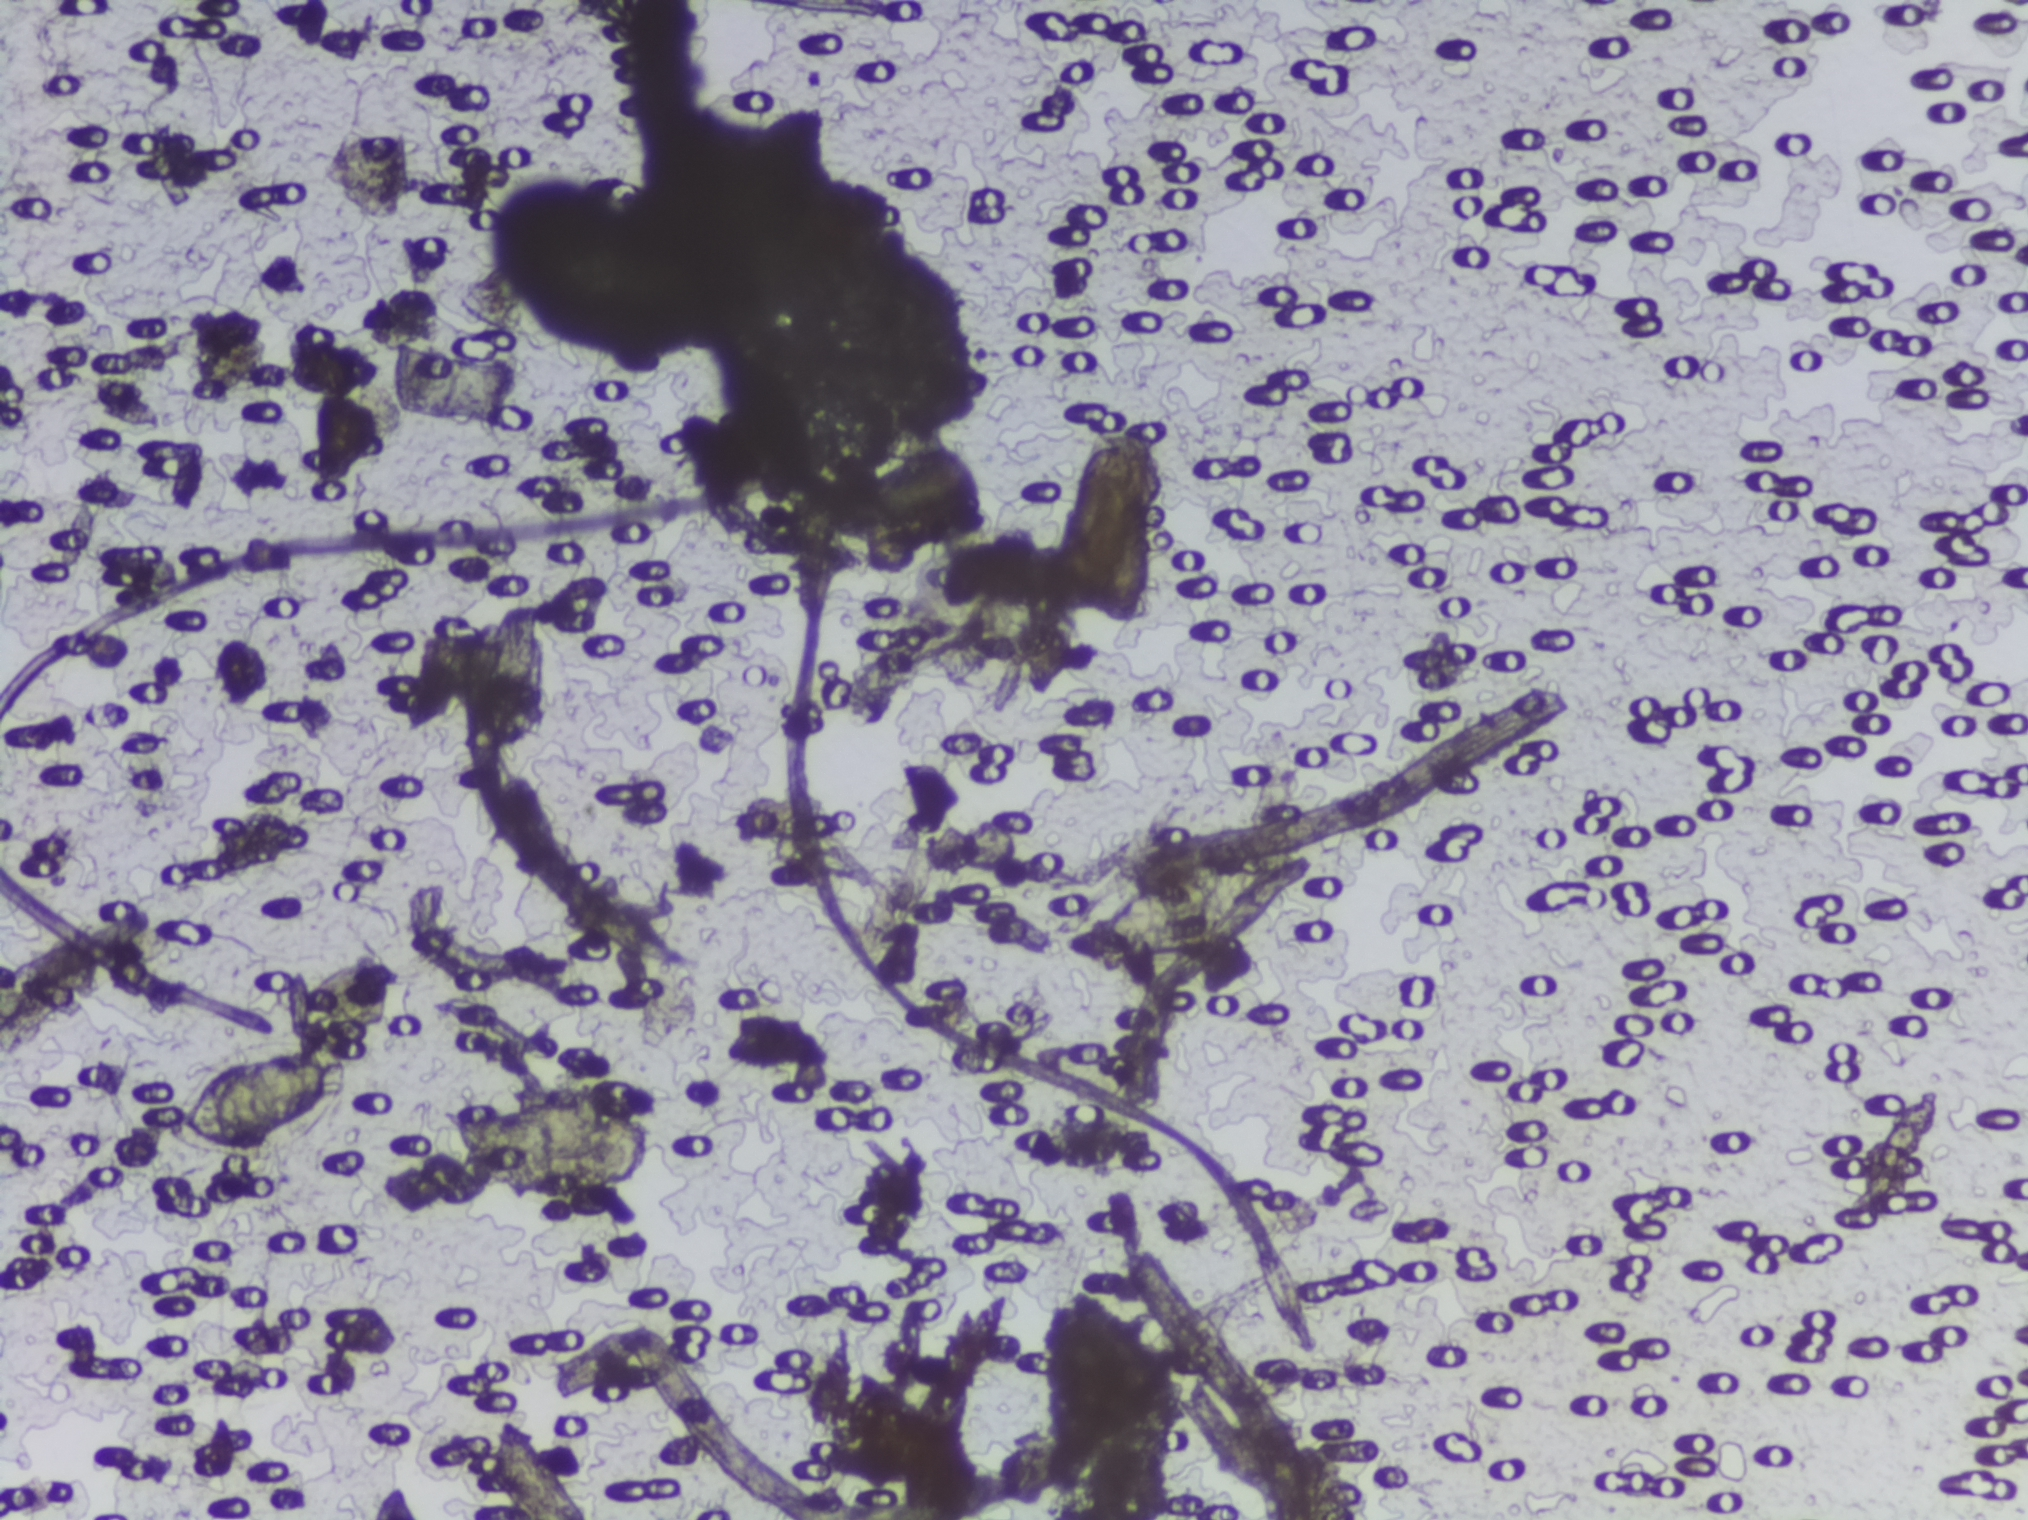
Photograph from an automated digital microscope: urine filter membrane, 4× objective.
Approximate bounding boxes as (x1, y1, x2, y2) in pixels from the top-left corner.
Findings: three areas outlined as Schistosoma eggs. Locations, left to right: (152, 1035, 362, 1157); (436, 1092, 652, 1209); (1077, 841, 1318, 966). Eggs that touch can end up inside the same outlined area.